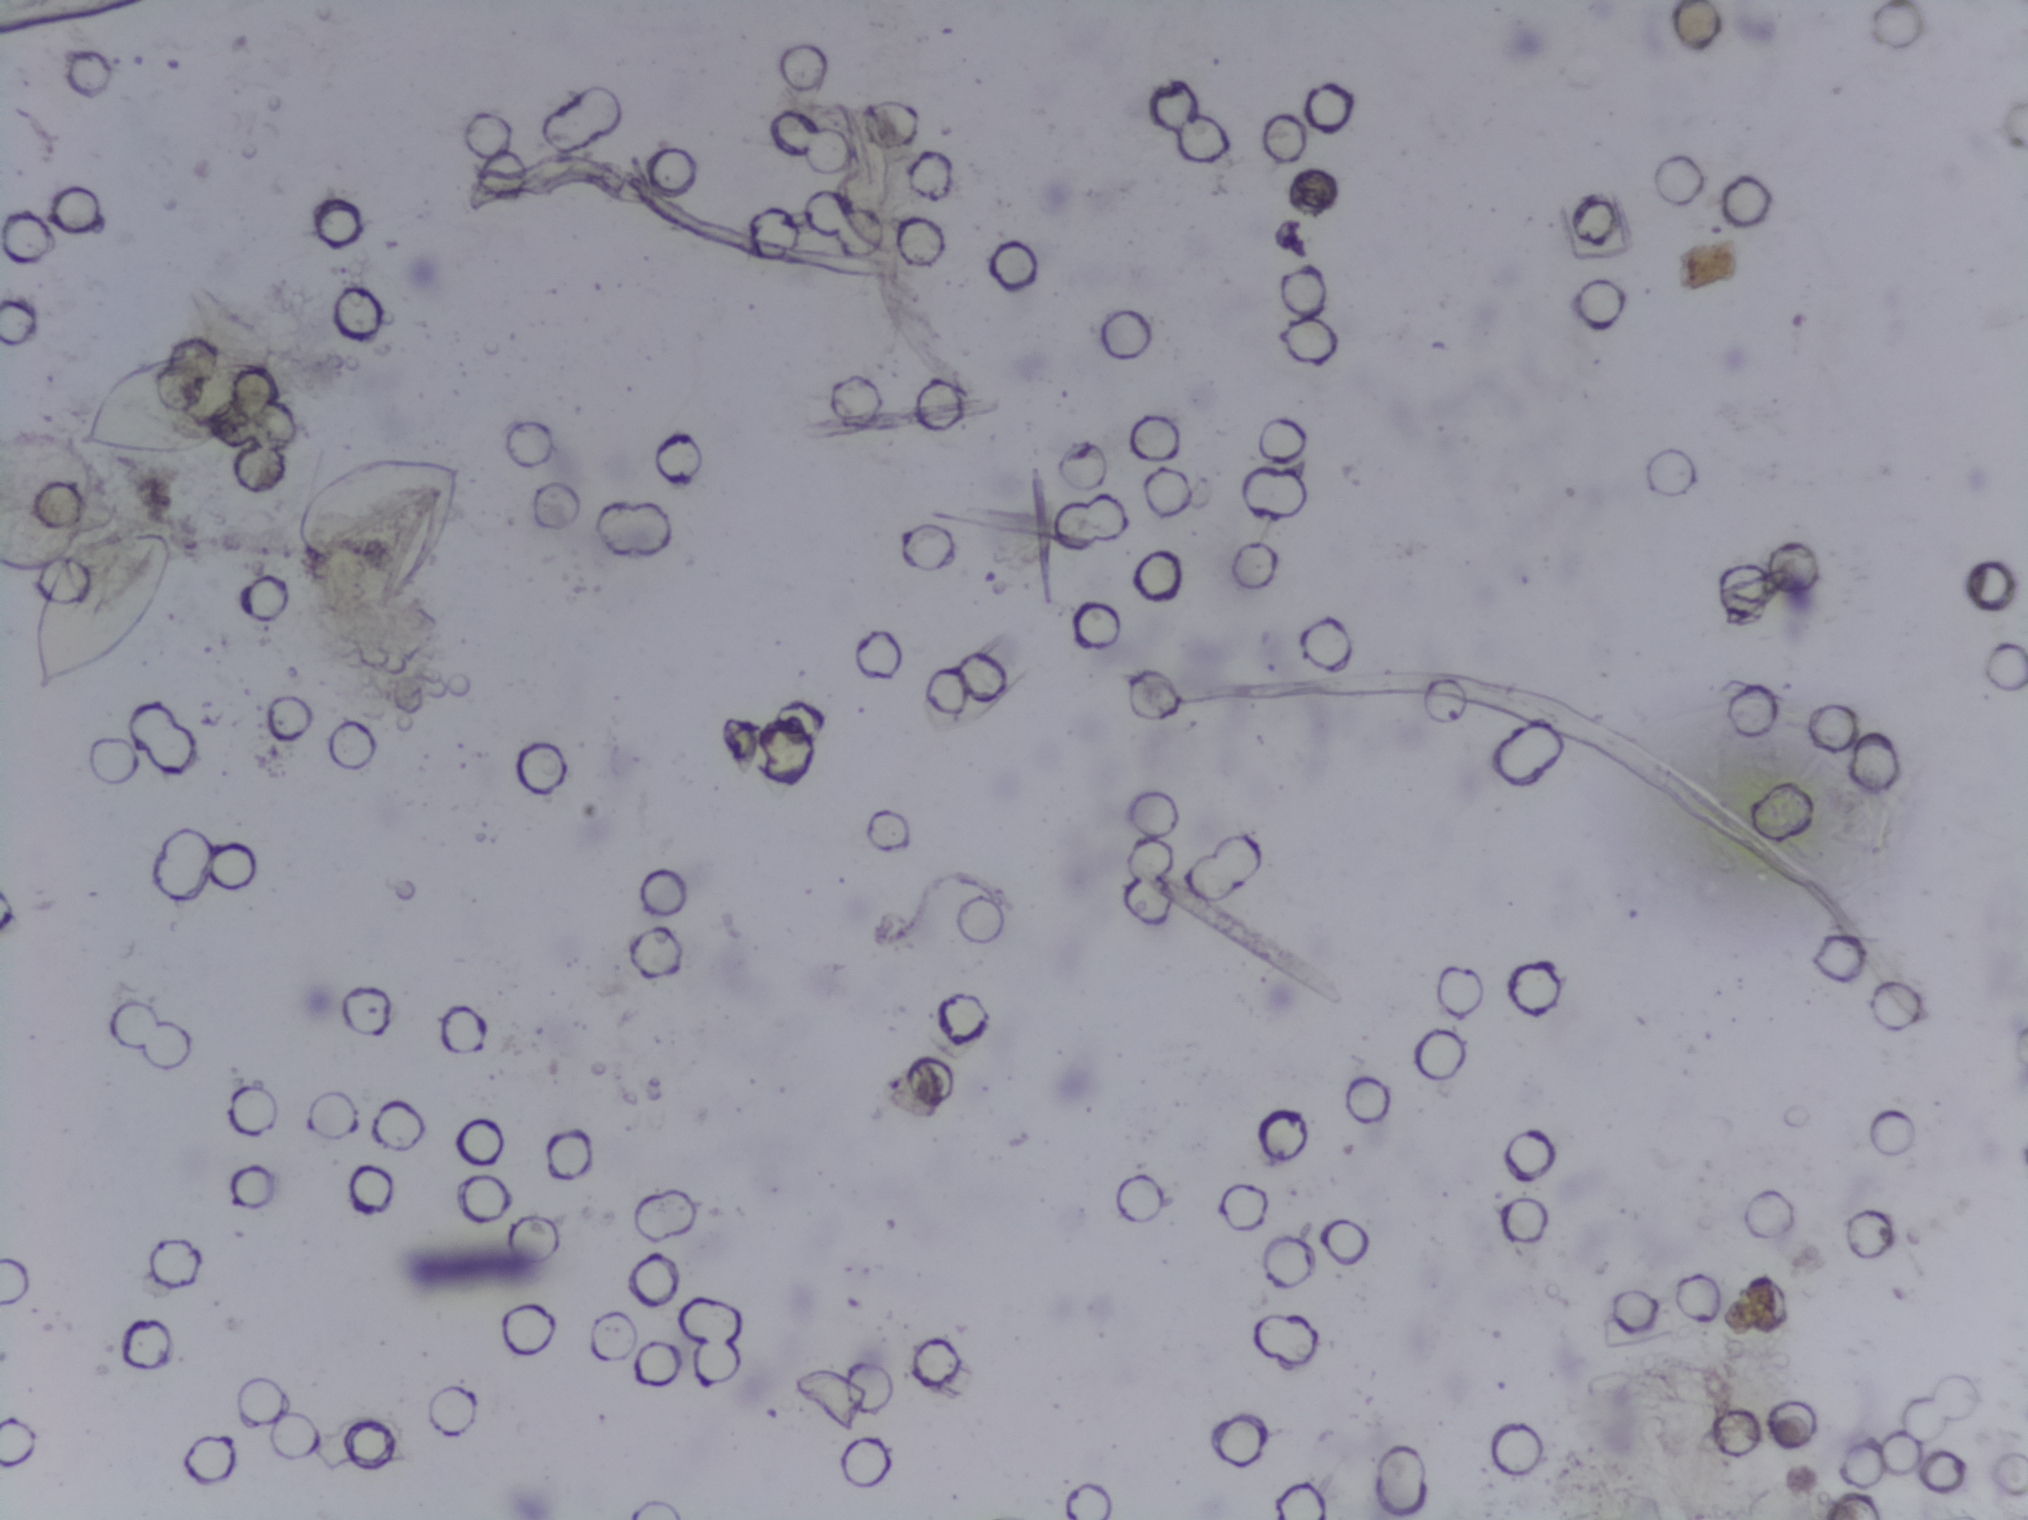
One field of view of a urine filter membrane, 4× objective, 2028 × 1520 pixels. Field of view: about 1.5 mm wide and 1.1 mm high.
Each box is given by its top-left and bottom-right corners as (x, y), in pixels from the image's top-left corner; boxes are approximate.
Two areas of this image are outlined as Schistosoma eggs, from left to right: top-left (26, 525), bottom-right (175, 694) and top-left (69, 340), bottom-right (297, 460). Marked pixels, not the boxes around them: about 1.2% of the image. Eggs that touch can end up inside the same outlined area.